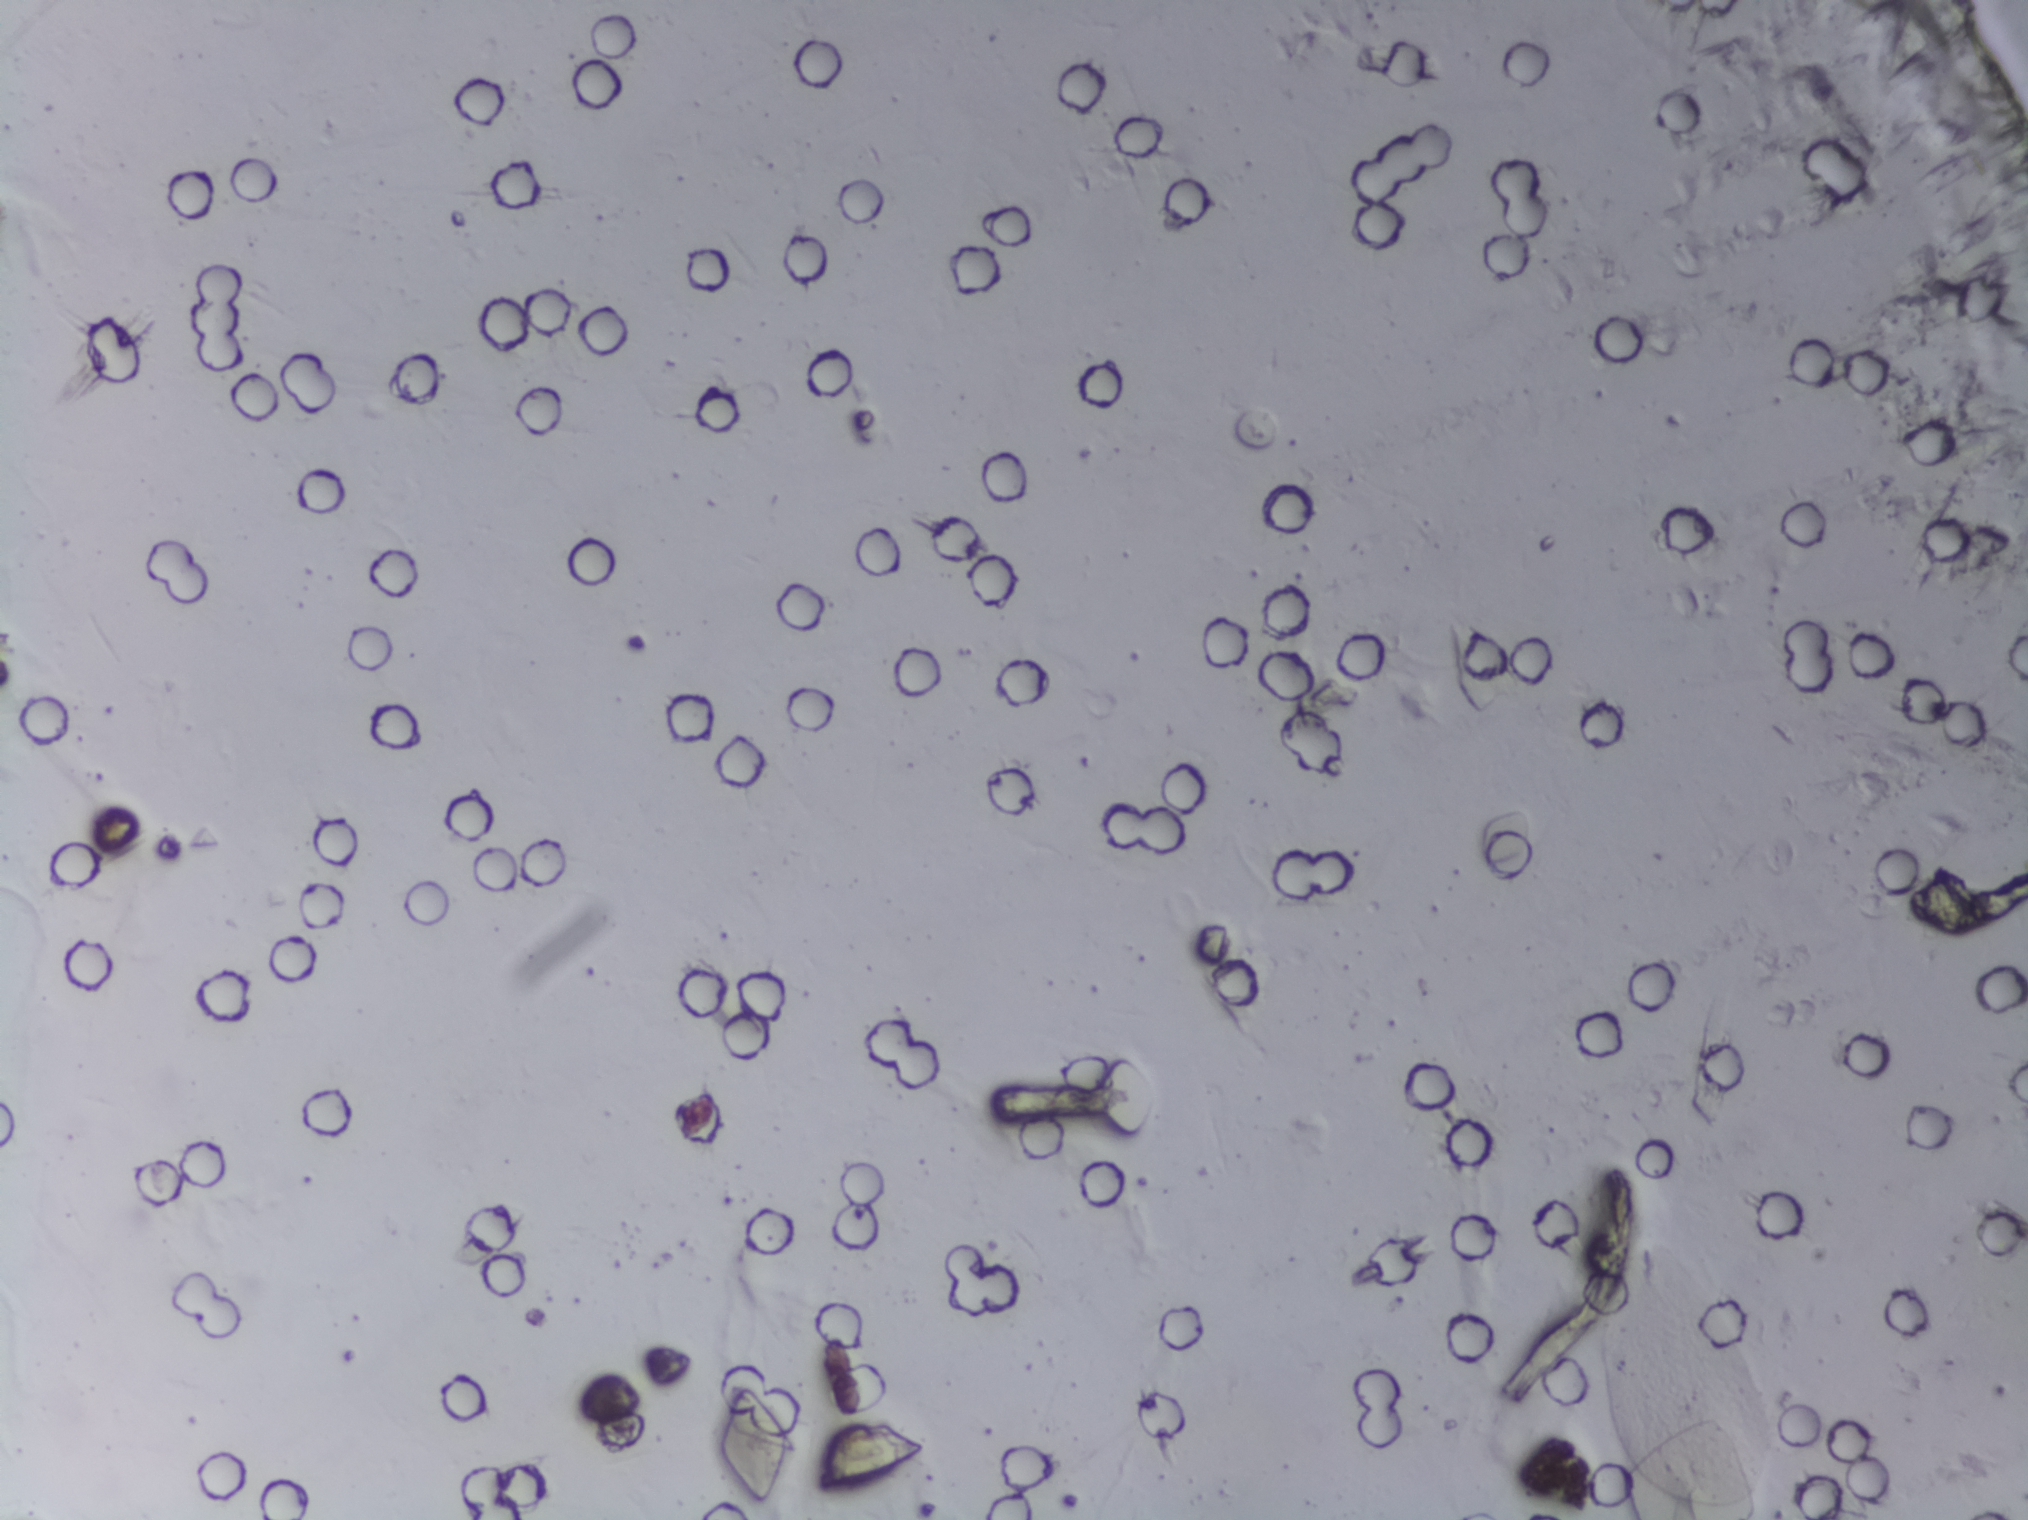
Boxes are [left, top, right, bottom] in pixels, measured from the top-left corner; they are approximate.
Schistosoma eggs: none outlined.
Photograph from an automated digital microscope: urine filter membrane, 4× objective.